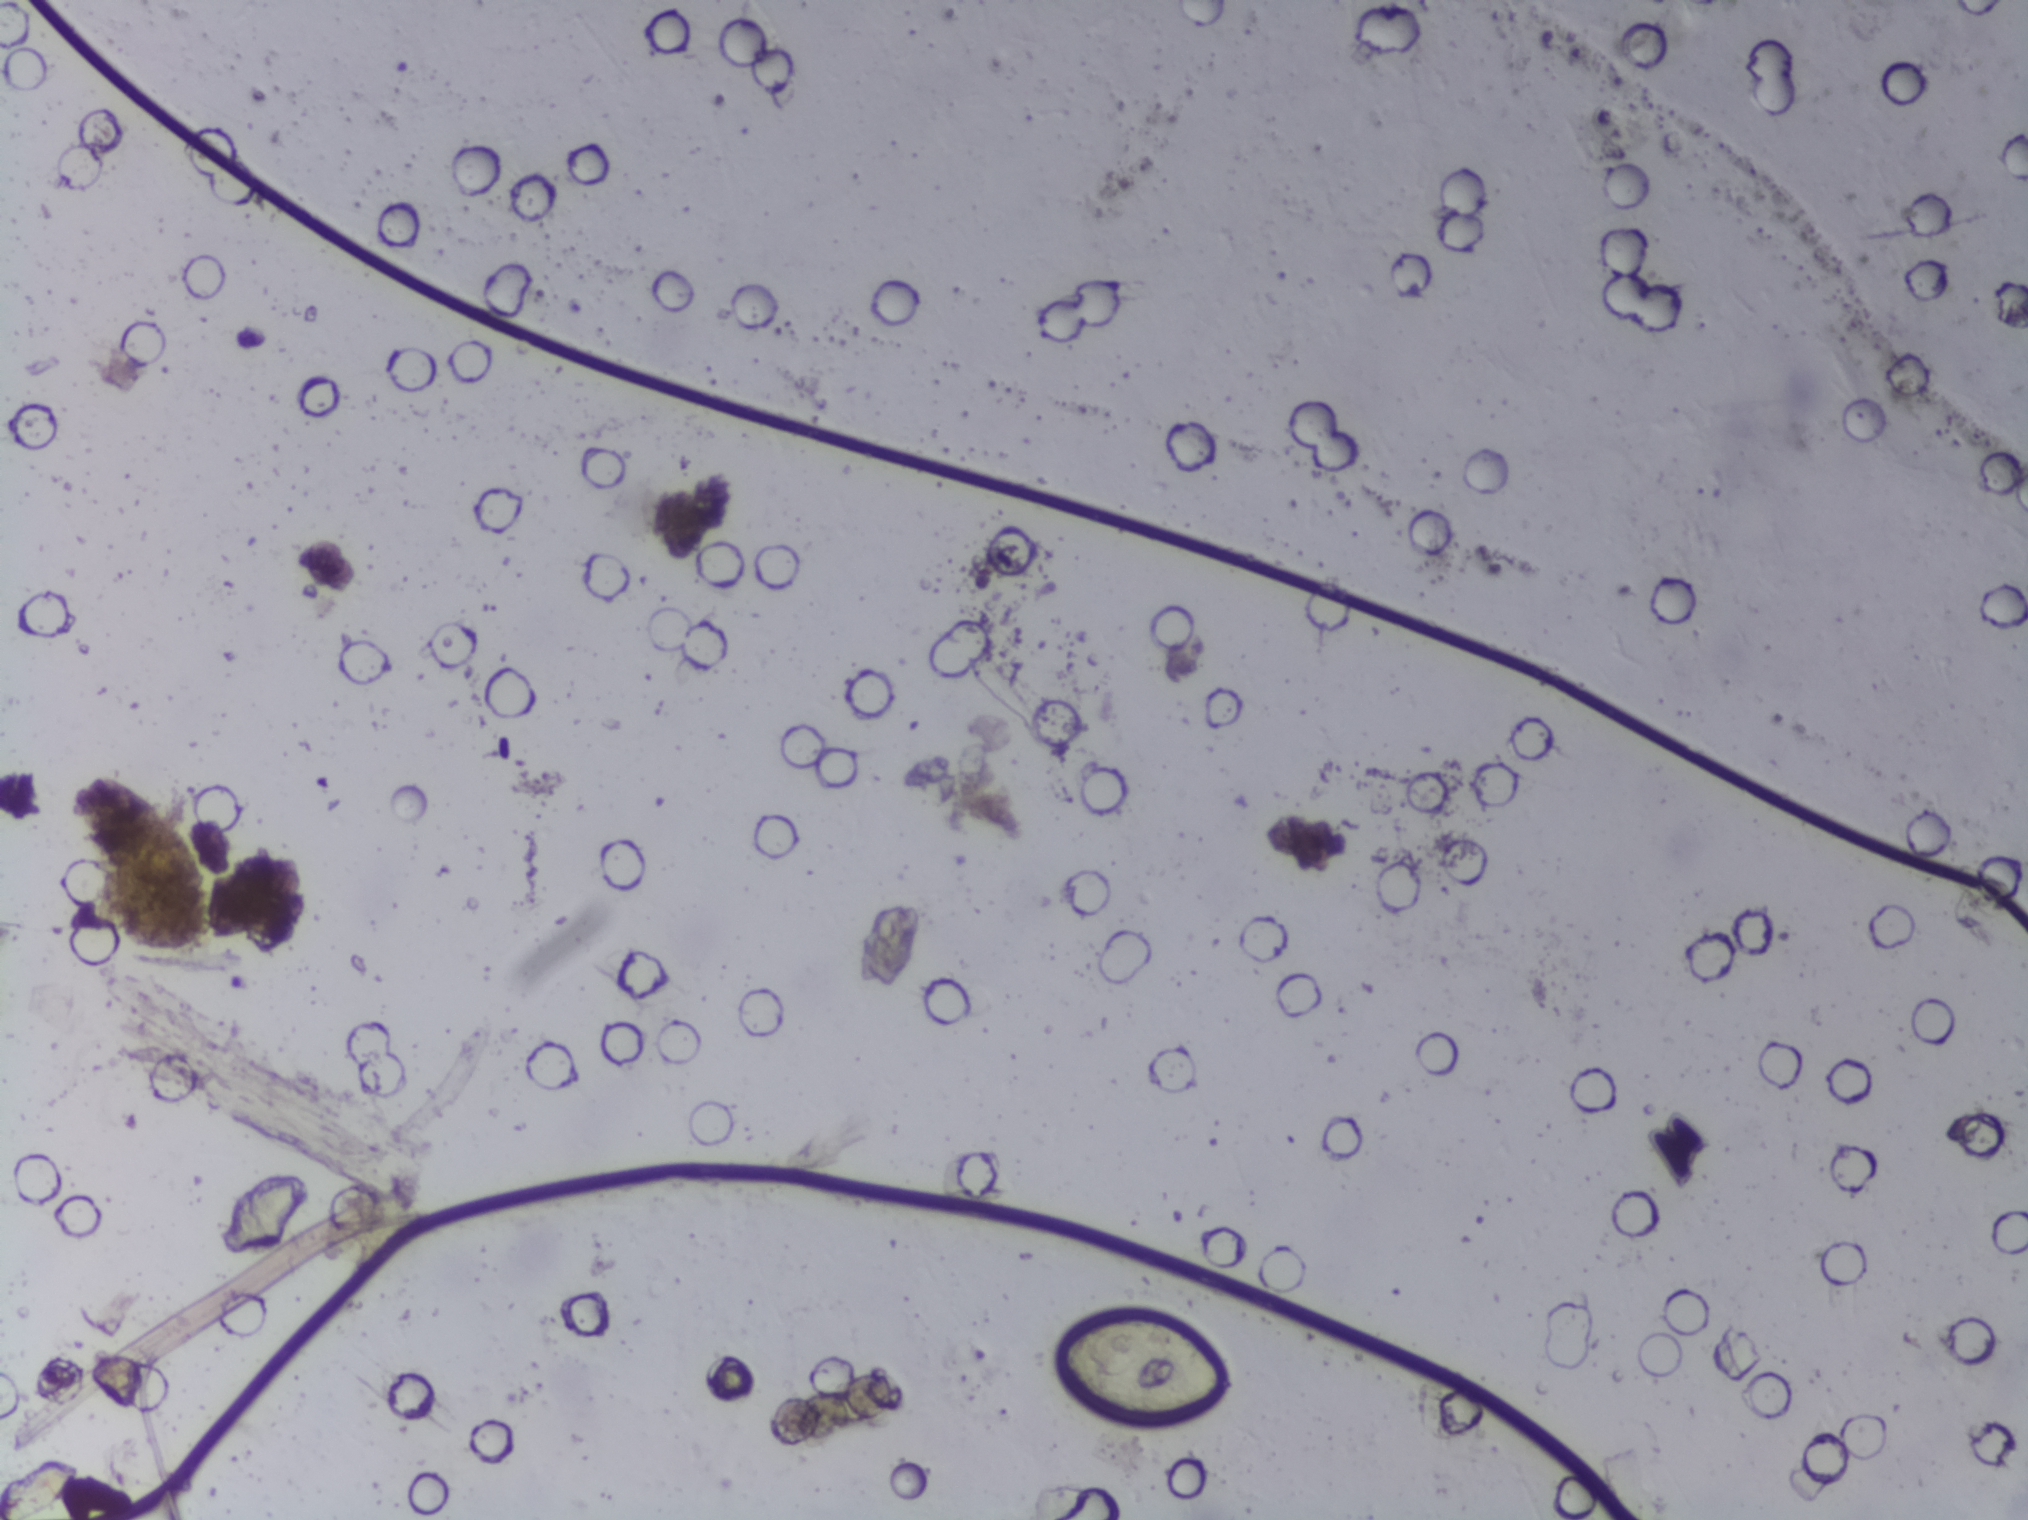
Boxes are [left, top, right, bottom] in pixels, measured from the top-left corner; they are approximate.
Schistosoma eggs, outlined areas: [1052, 1308, 1236, 1431]. Eggs that touch can end up inside the same outlined area.
Urine filter membrane photographed through a 4× microscope objective.